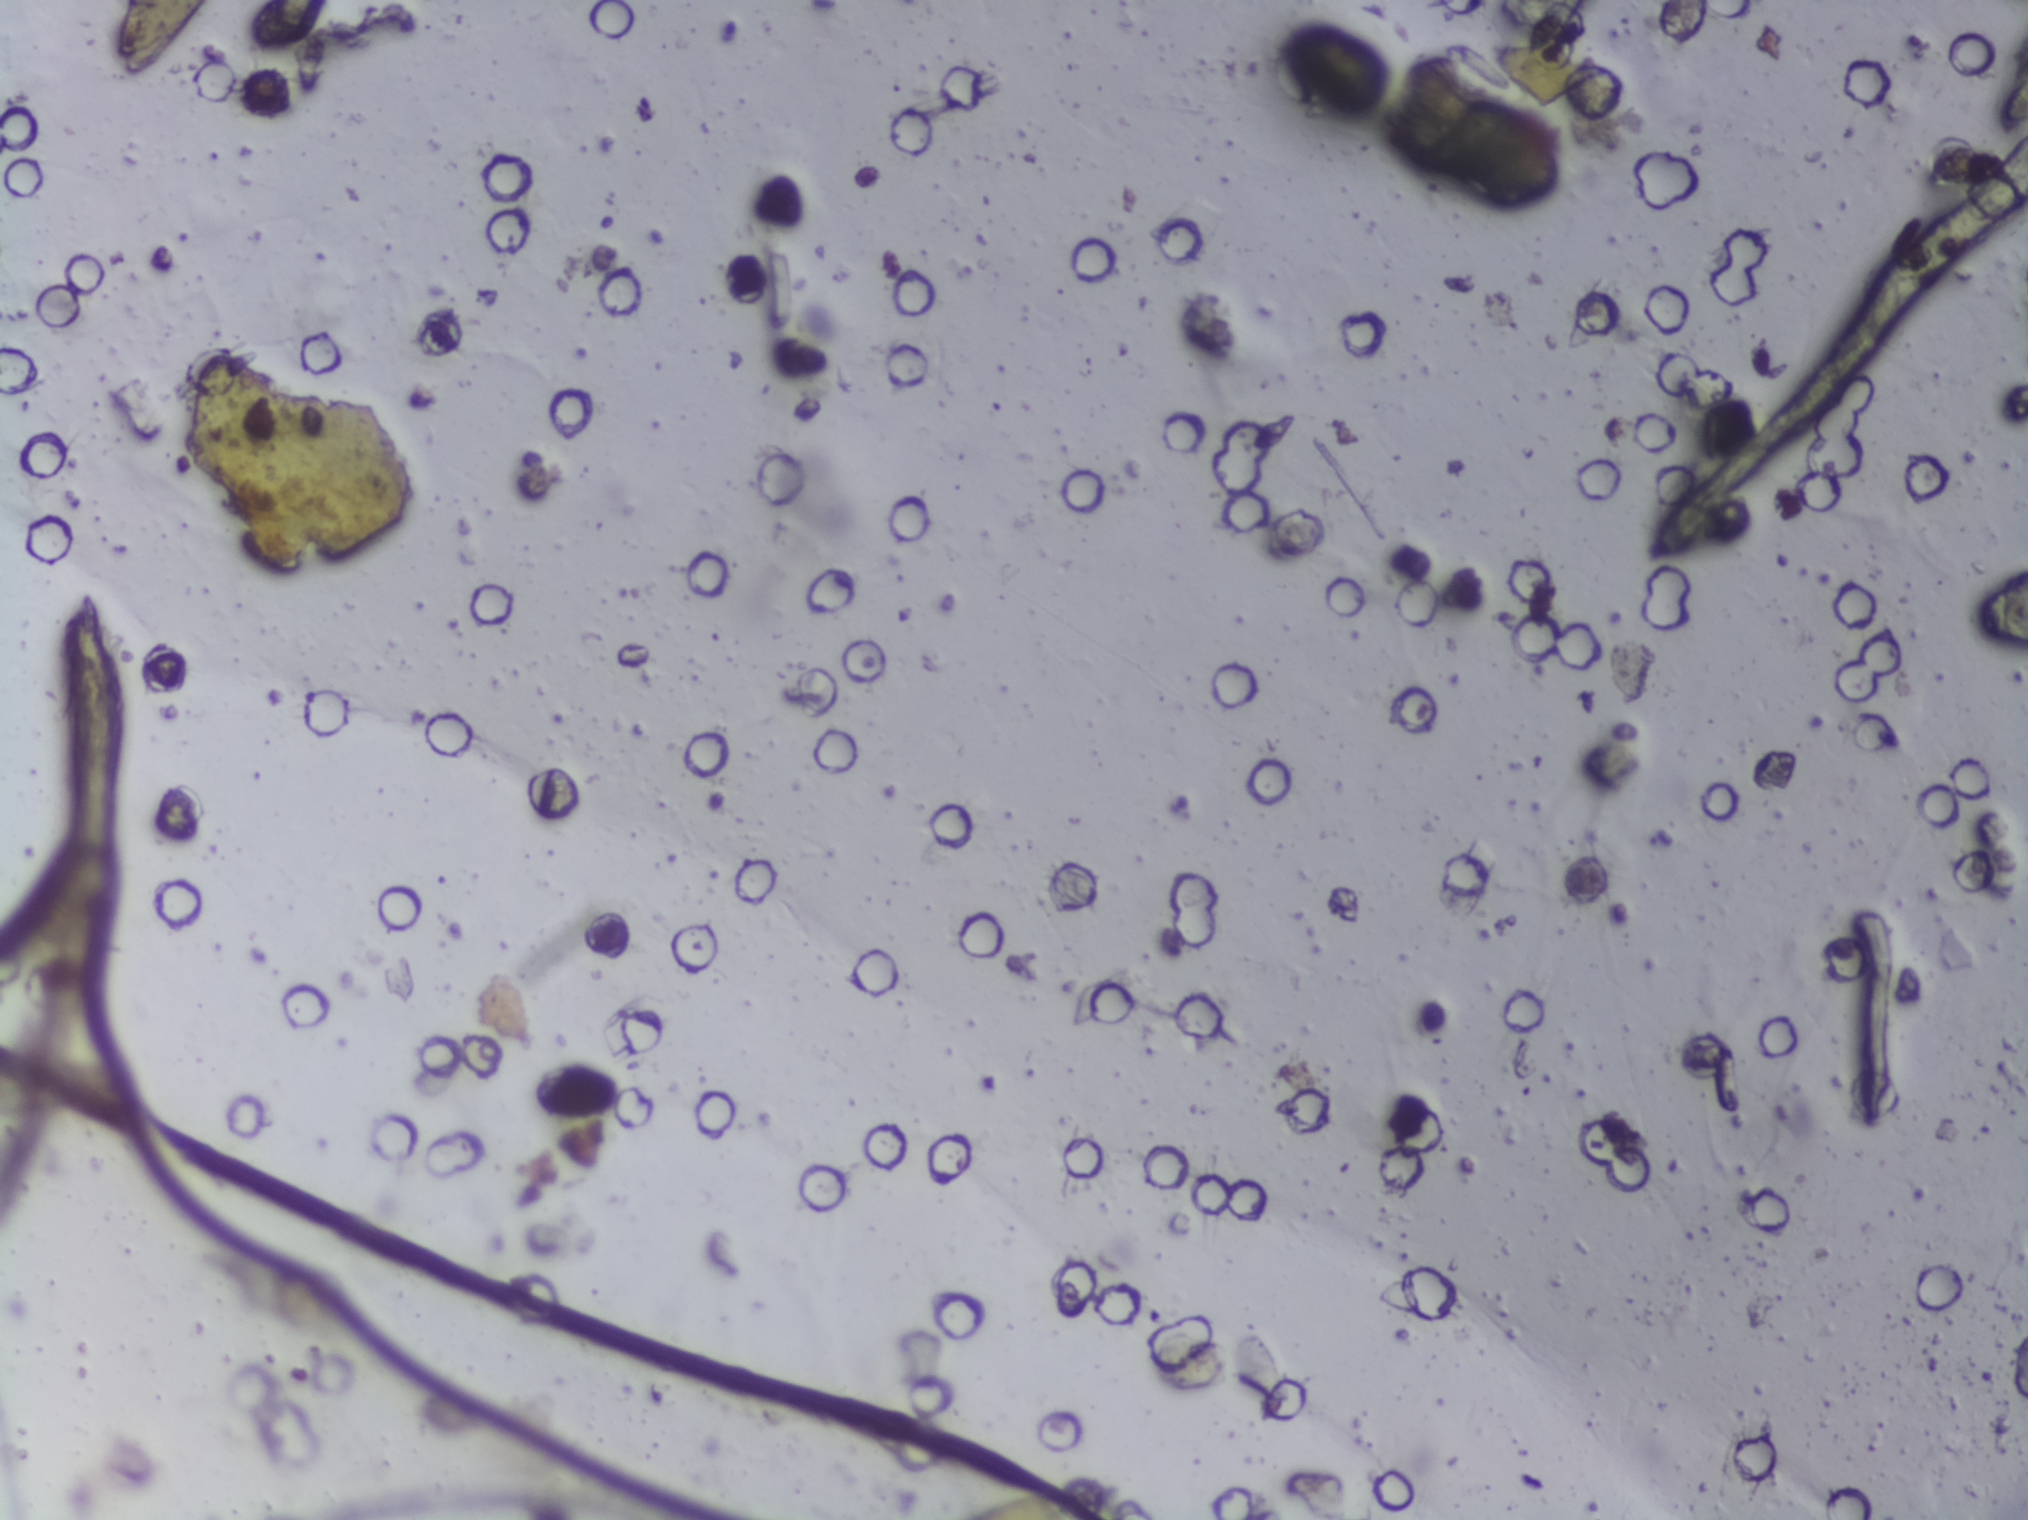
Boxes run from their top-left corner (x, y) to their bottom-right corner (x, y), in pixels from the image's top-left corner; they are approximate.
No Schistosoma egg is outlined in this image's expert annotation.
One field of view of a urine filter membrane, 4× objective, 2028 × 1520 pixels.